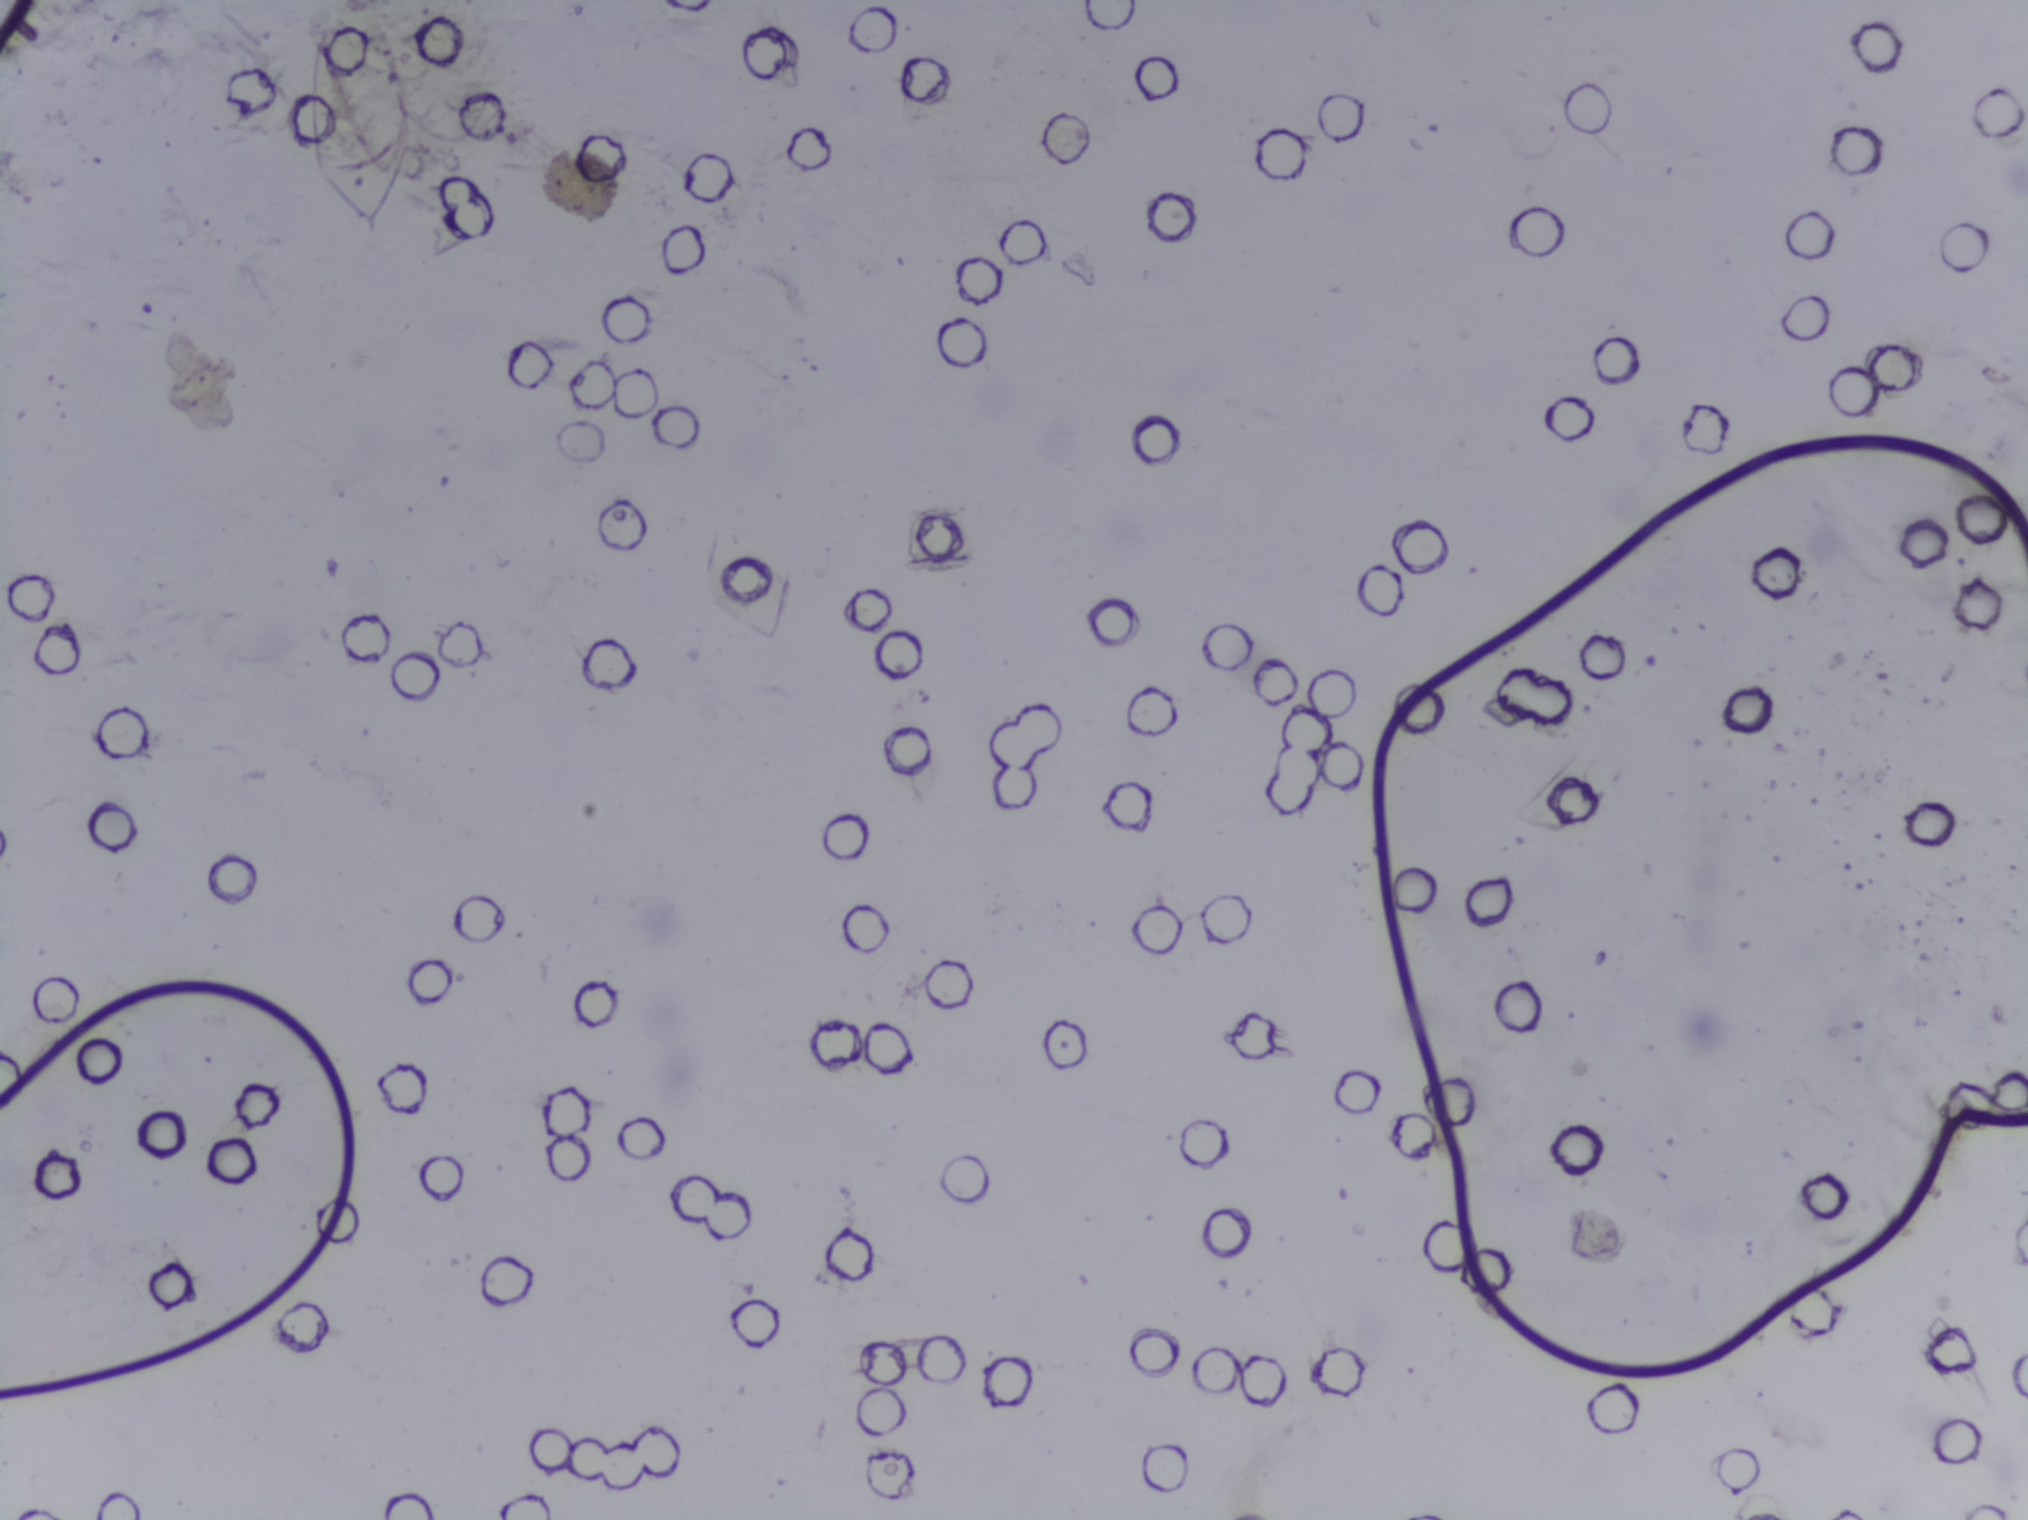
One field of view of a urine filter membrane, 4× objective, 2028 × 1520 pixels. The image covers about 1.5 × 1.1 mm of the membrane.
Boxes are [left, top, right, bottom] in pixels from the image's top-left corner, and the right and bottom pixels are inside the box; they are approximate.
{"schistosoma_egg_areas_xyxy_px": [[307, 15, 415, 238]]}
A single outlined area may contain several eggs.